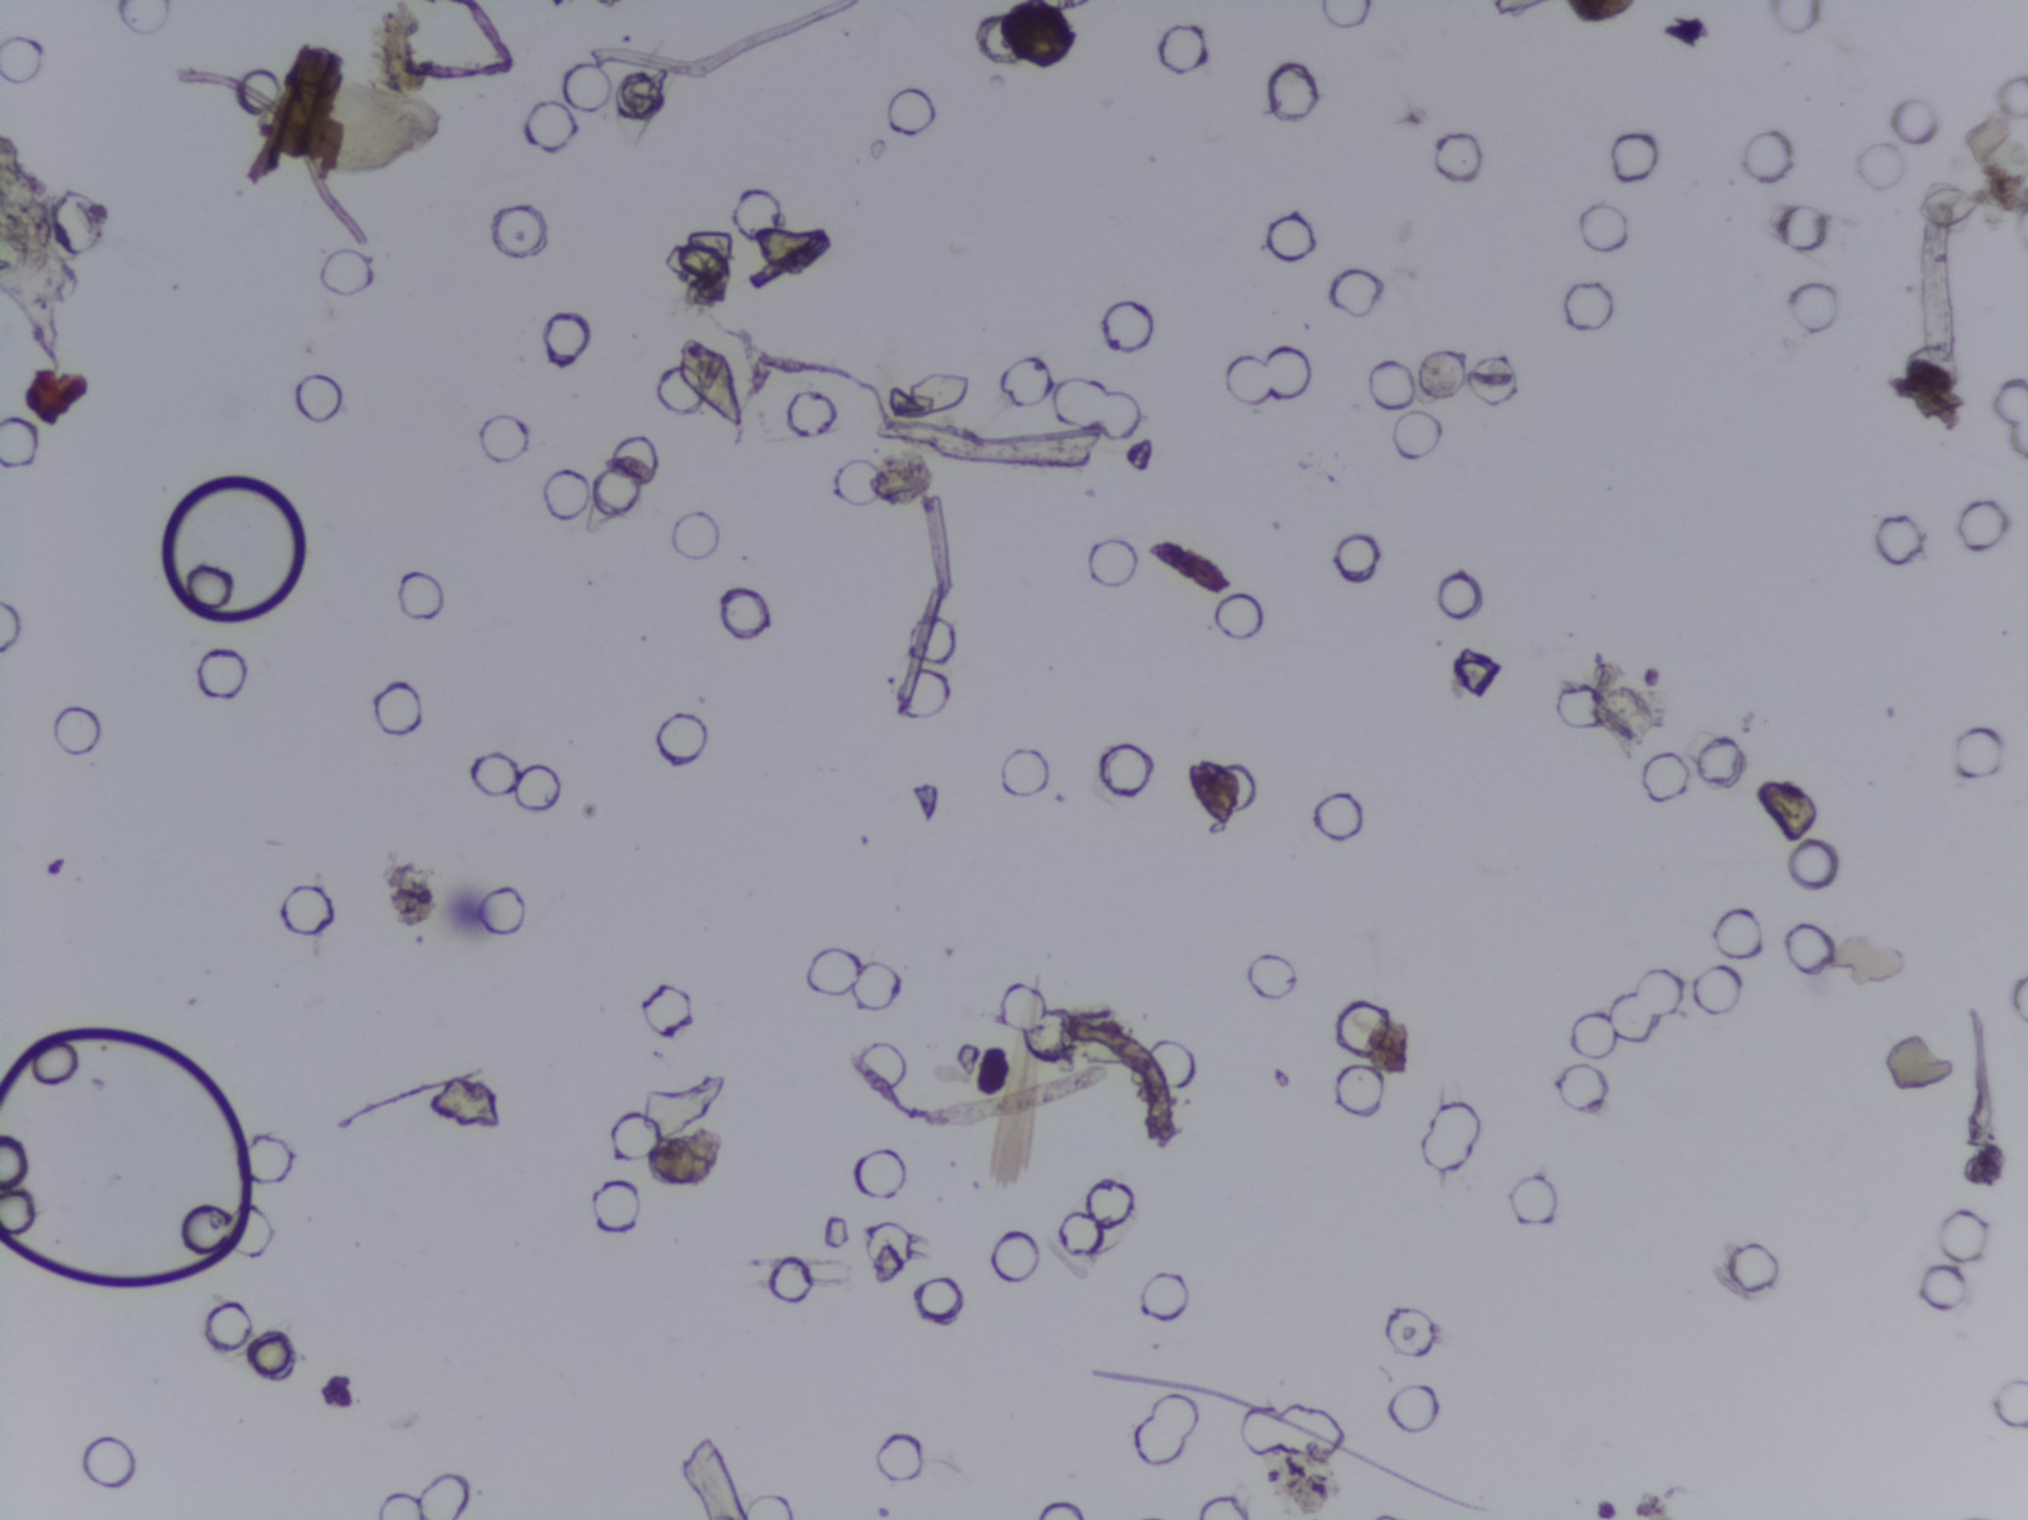
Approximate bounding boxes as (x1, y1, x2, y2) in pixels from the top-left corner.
One area of this image is outlined as Schistosoma eggs: (257, 79, 444, 175). About 0.4% of the image's pixels are marked (the marked pixels themselves, not the box around them). An outlined area can hold more than one egg.
One field of view of a urine filter membrane, 4× objective, 2028 × 1520 pixels.